Urine filter membrane photographed through a 4× microscope objective. The image covers about 1.5 × 1.1 mm of the membrane.
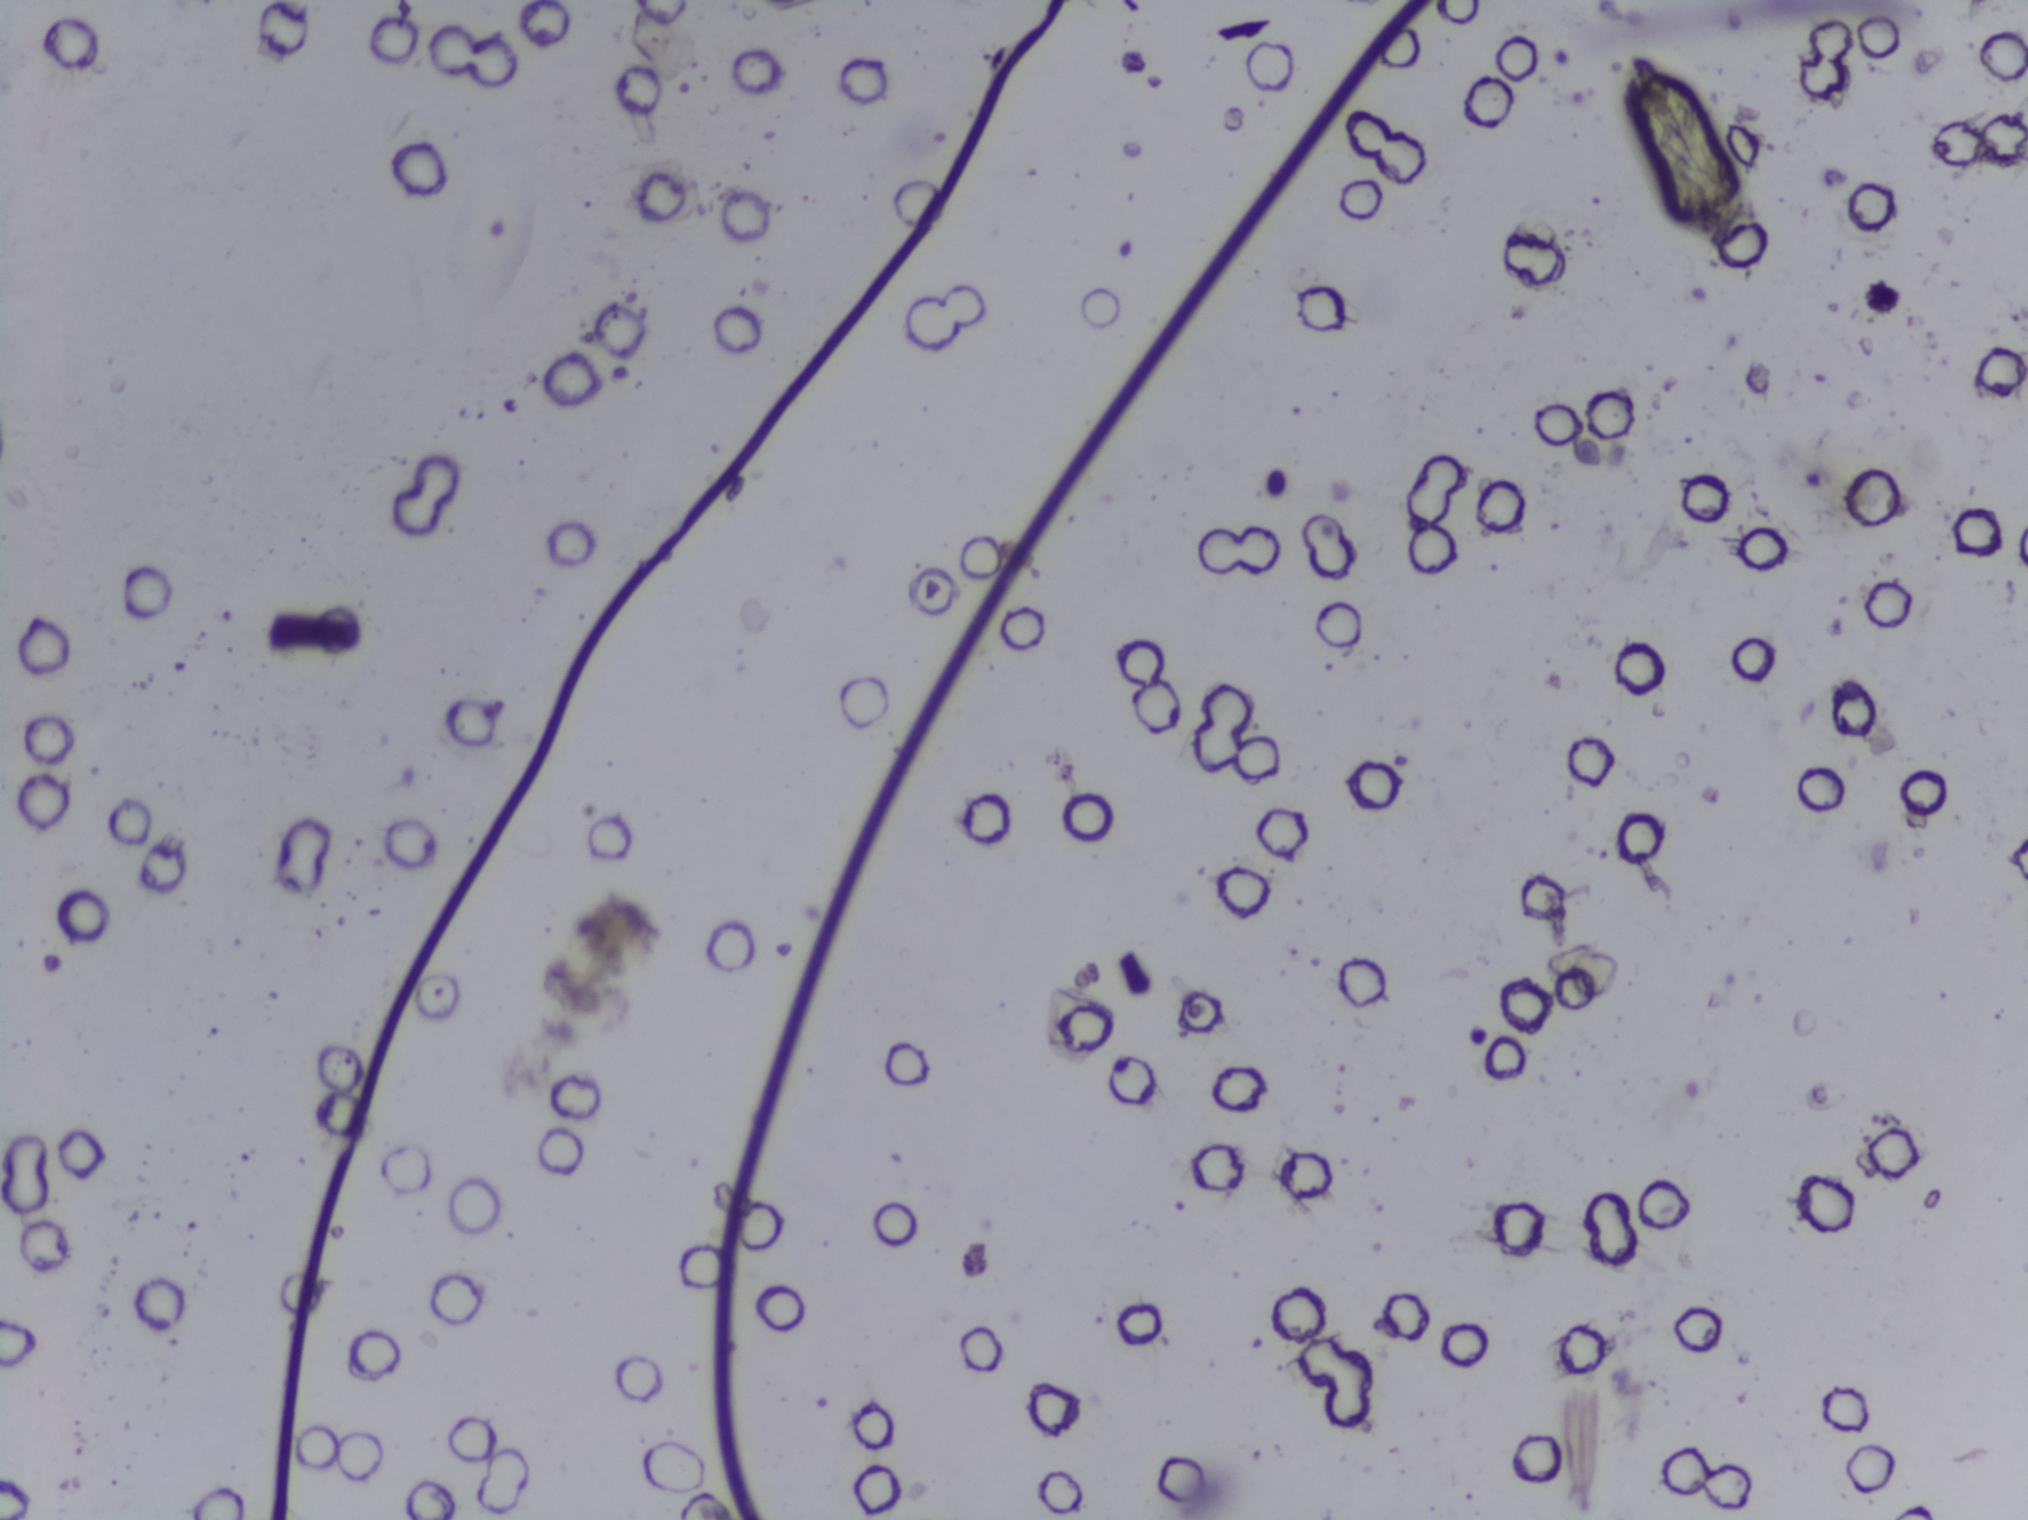
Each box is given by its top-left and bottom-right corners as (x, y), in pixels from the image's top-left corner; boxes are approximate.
The expert annotation marks no Schistosoma egg in this field of view.